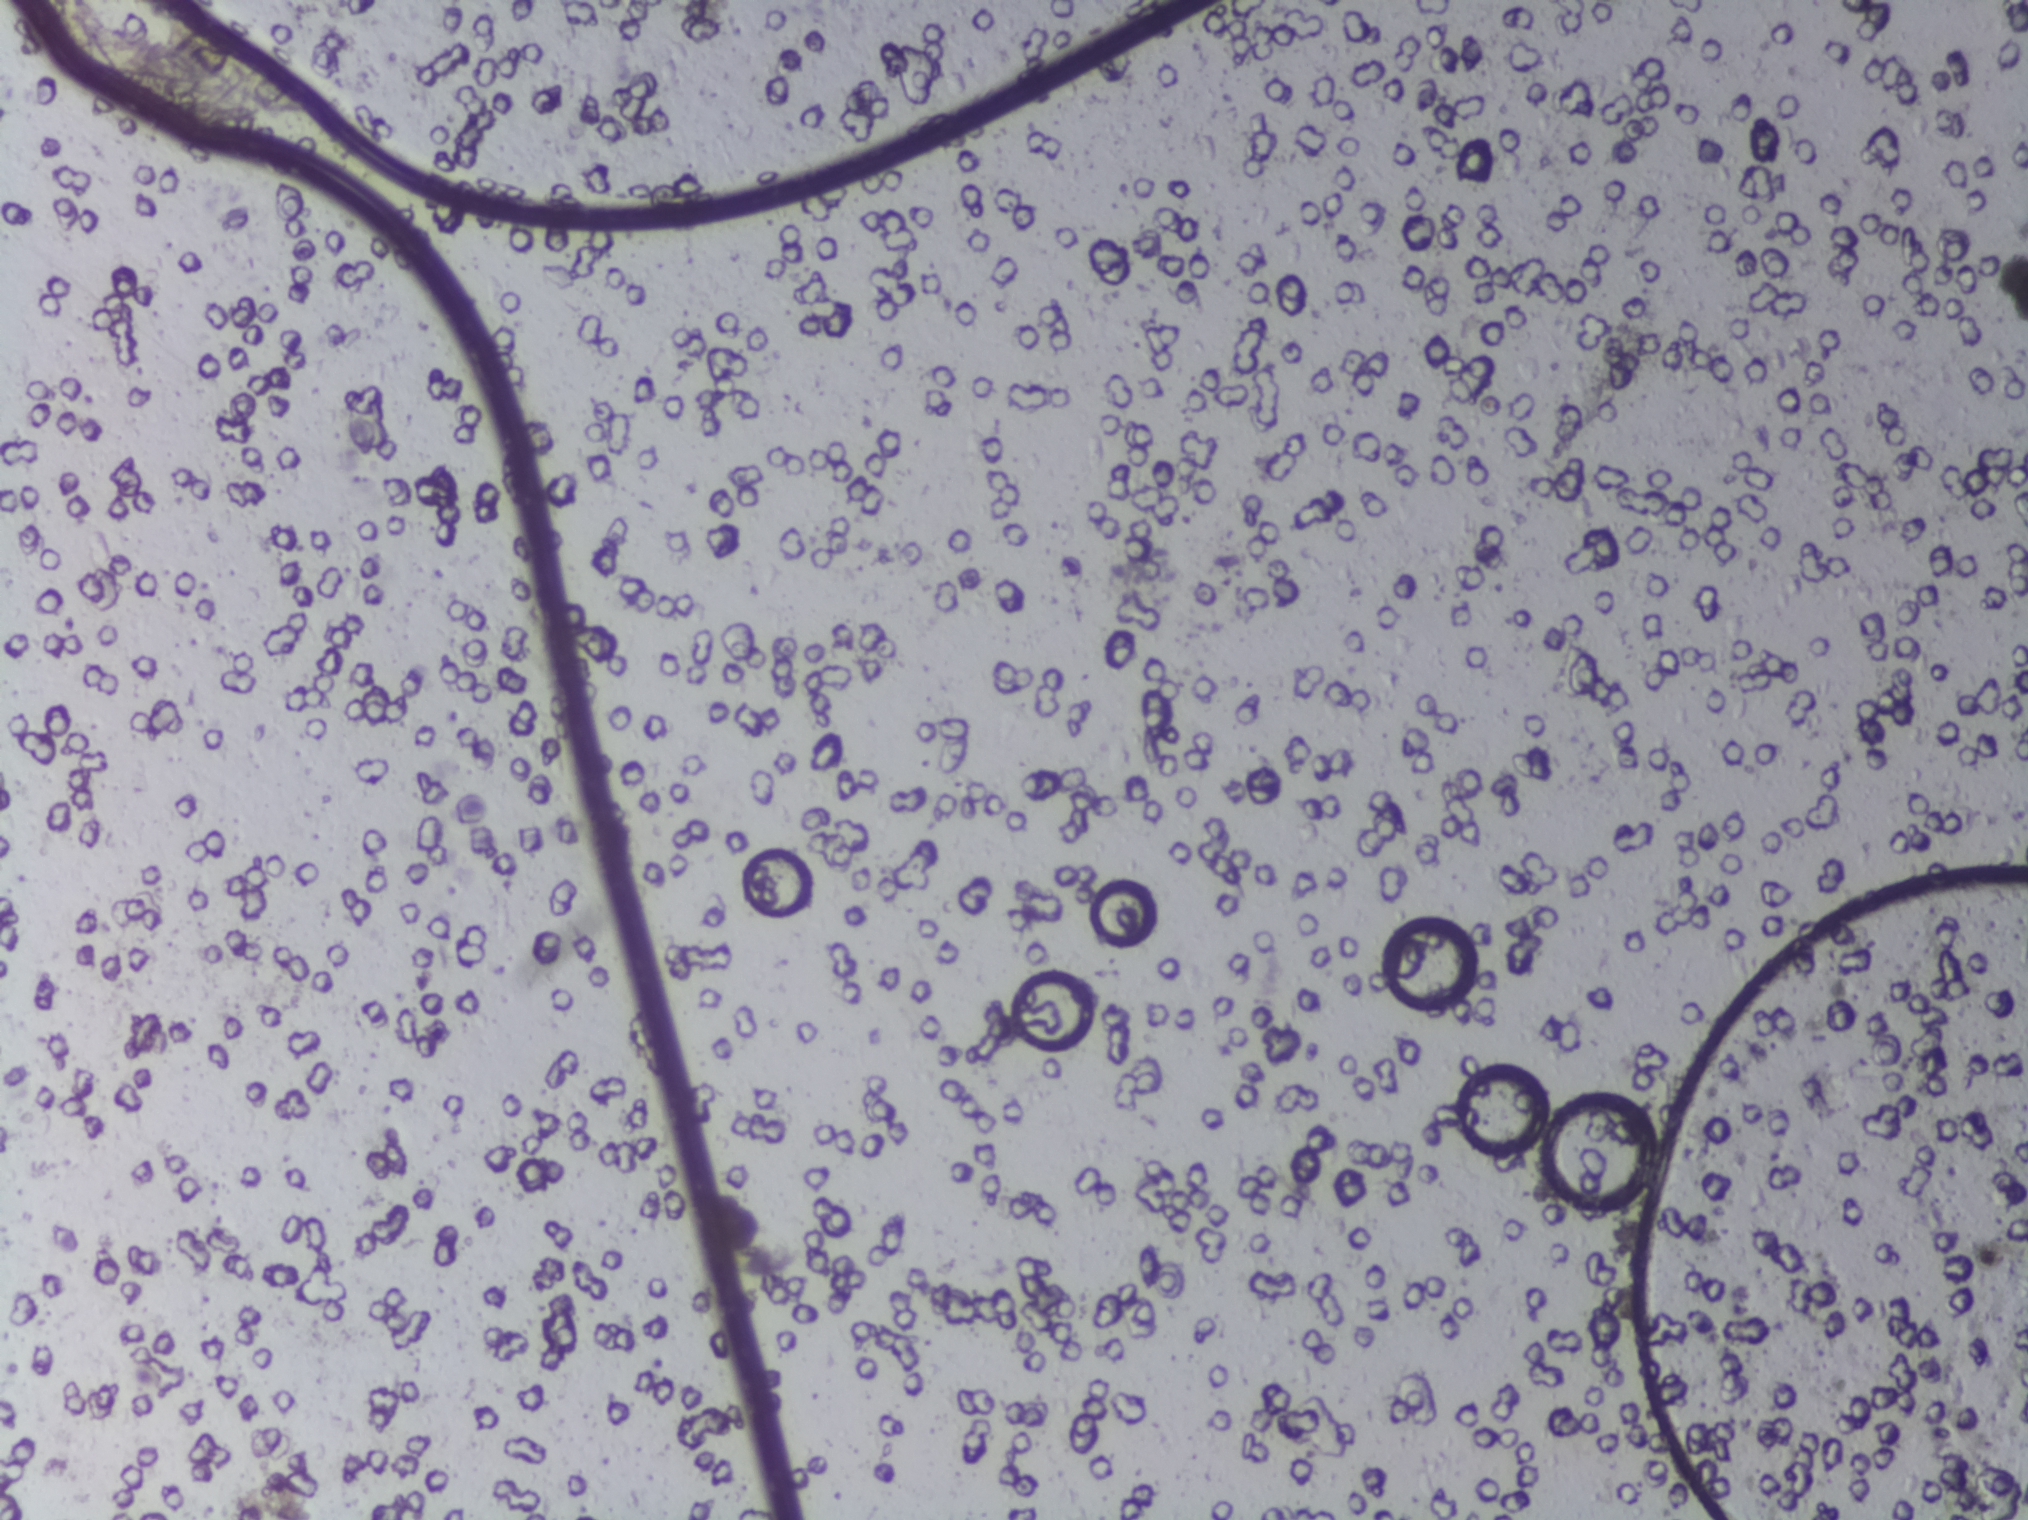
Microscope photograph (4× objective) of a membrane that a urine sample was filtered through. The image covers about 1.5 × 1.1 mm of the membrane.
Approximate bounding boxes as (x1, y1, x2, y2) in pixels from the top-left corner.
Findings: one area outlined as Schistosoma eggs. Location: (29, 0, 232, 96) (reaching the top edge of the frame). About 0.5% of the image's pixels are marked (the marked pixels themselves, not the box around them). Eggs that touch can end up inside the same outlined area.